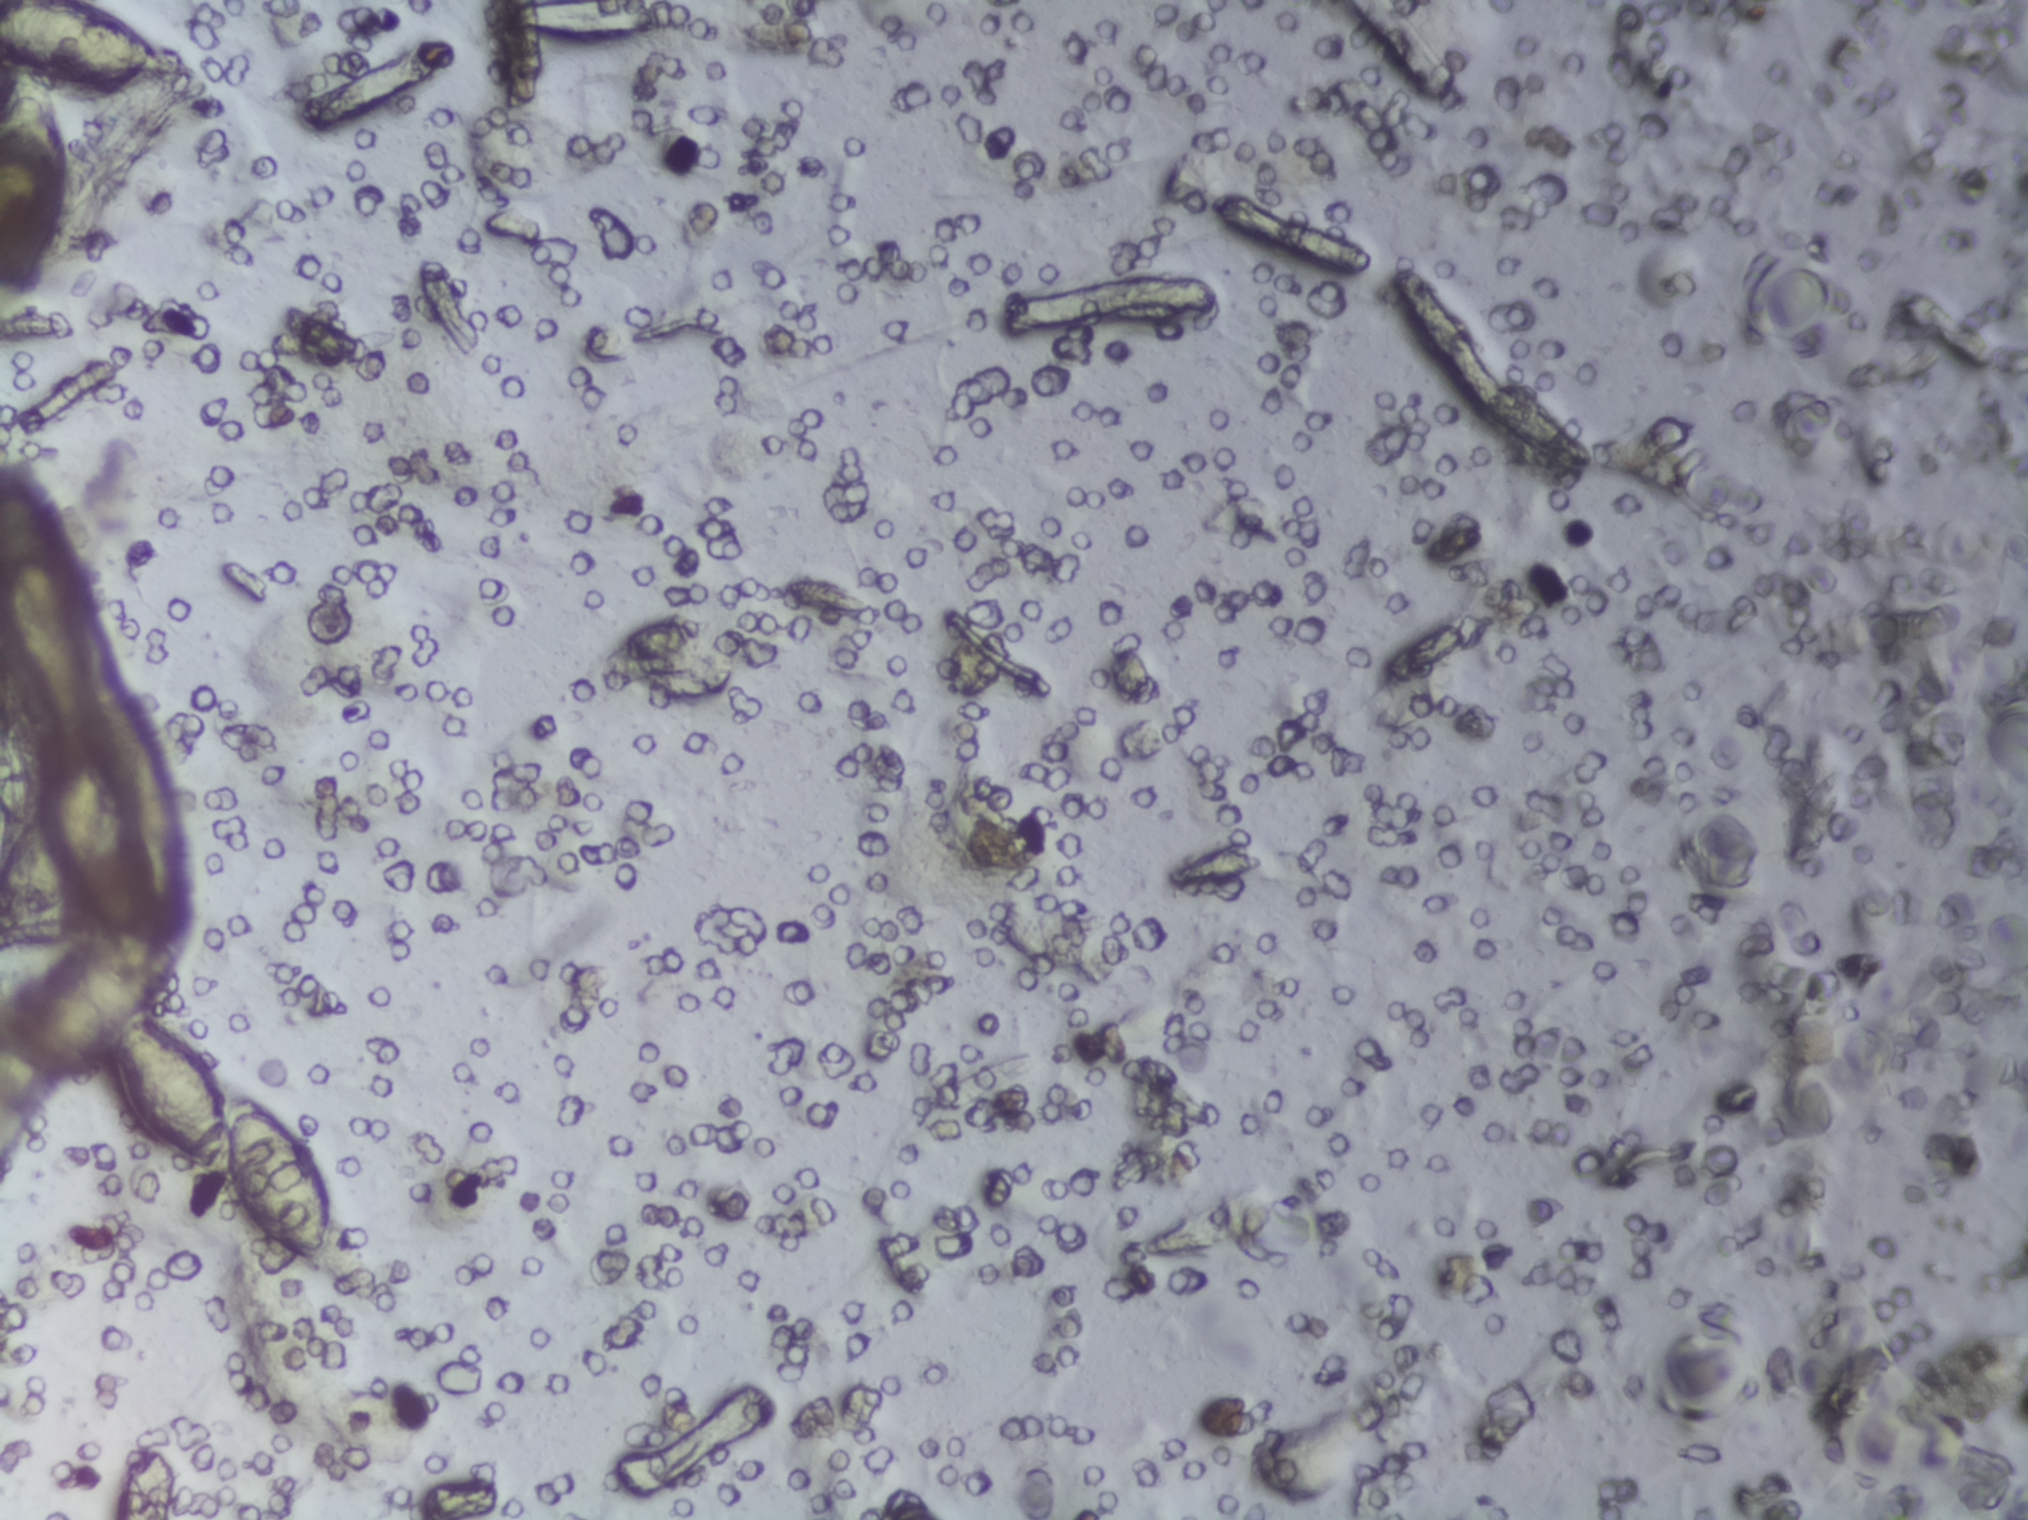
One field of view of a urine filter membrane, 4× objective, 2028 × 1520 pixels.
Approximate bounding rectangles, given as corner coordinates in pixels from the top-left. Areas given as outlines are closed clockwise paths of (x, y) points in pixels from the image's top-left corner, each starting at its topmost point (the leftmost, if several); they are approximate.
The expert annotation outlines Schistosoma eggs in three areas, left to right: outline (0, 0), (95, 0), (176, 60), (171, 80), (139, 92), (75, 93), (54, 86), (69, 130), (68, 220), (41, 297), (23, 310), (0, 308), (0, 87), (13, 70), (0, 61) (reaching the left and top edges of the frame); box (x1=0, y1=753, x2=110, y2=937) (reaching the left edge of the frame); outline (125, 1012), (153, 1013), (191, 1041), (220, 1077), (228, 1108), (233, 1087), (255, 1094), (313, 1139), (336, 1211), (336, 1246), (328, 1266), (310, 1274), (291, 1272), (268, 1243), (235, 1224), (226, 1181), (200, 1177), (173, 1152), (137, 1136), (115, 1098), (106, 1058), (105, 1043). Marked pixels, not the box and the outlines around them: about 2.2% of the image. Eggs that touch can end up inside the same outlined area. Any one outlined egg may, rarely, be S. mansoni rather than S. haematobium.